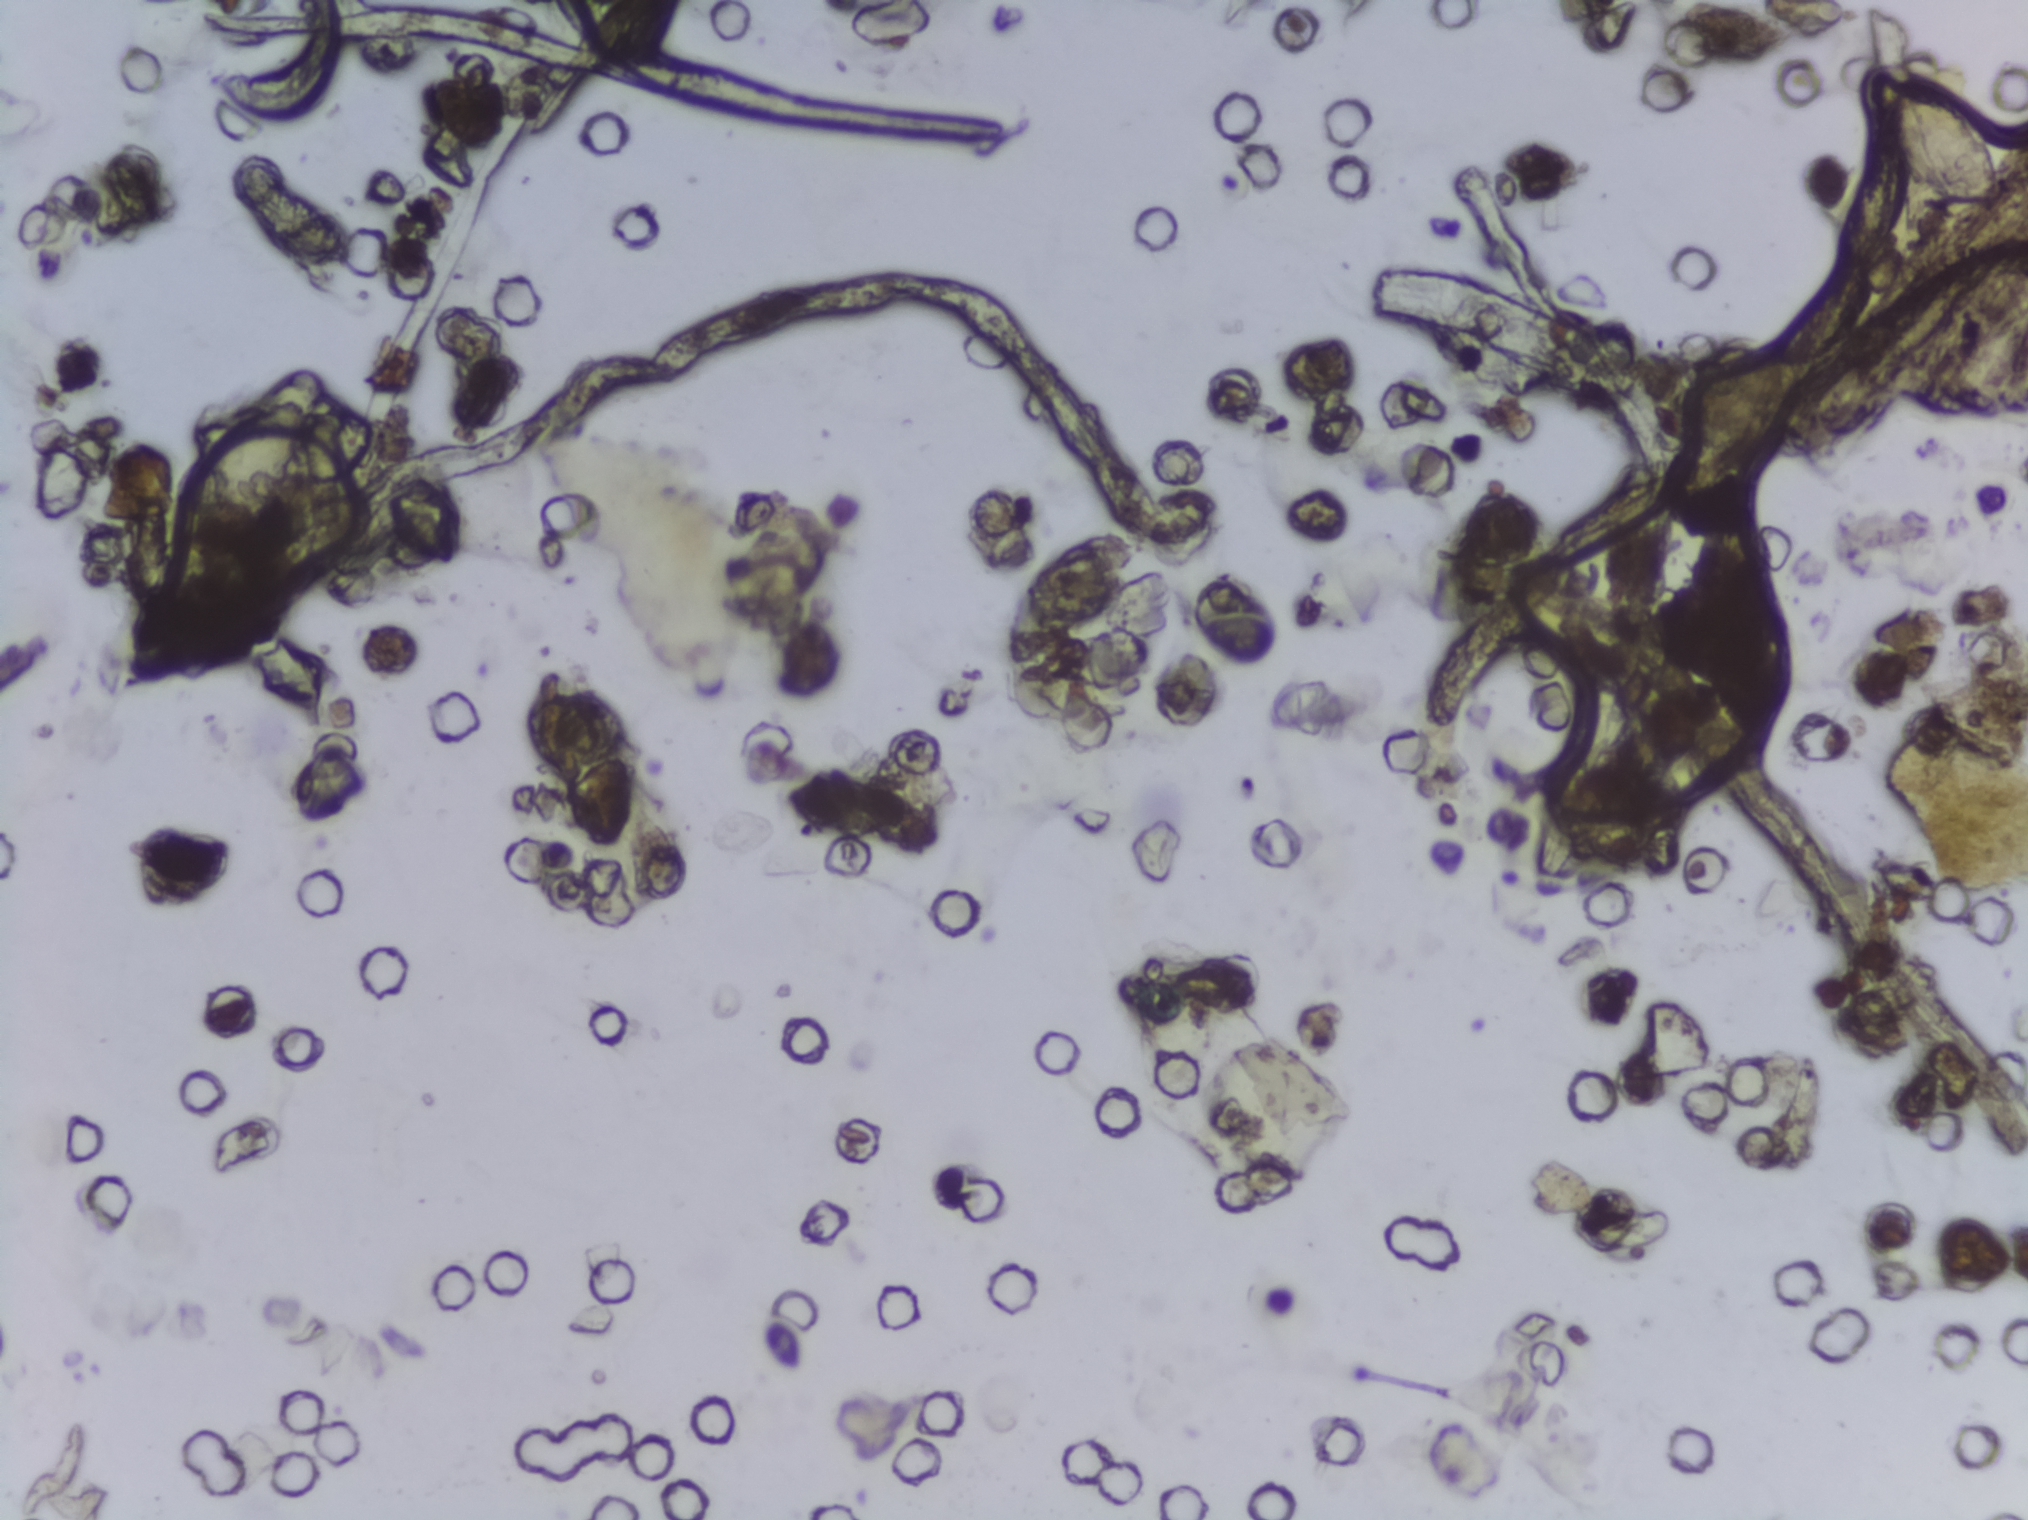
Urine filtration membrane under a 4× objective, photographed by an automated digital microscope.
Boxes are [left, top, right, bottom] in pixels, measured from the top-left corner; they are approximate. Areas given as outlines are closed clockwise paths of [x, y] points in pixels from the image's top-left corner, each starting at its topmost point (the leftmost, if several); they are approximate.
Areas outlined as Schistosoma eggs, left to right:
1. outline [303, 367], [332, 367], [332, 389], [278, 516], [261, 539], [235, 556], [161, 575], [155, 529], [162, 541], [186, 473], [204, 461], [249, 396]
2. box [1850, 27, 2000, 211]
Eggs that touch can end up inside the same outlined area.